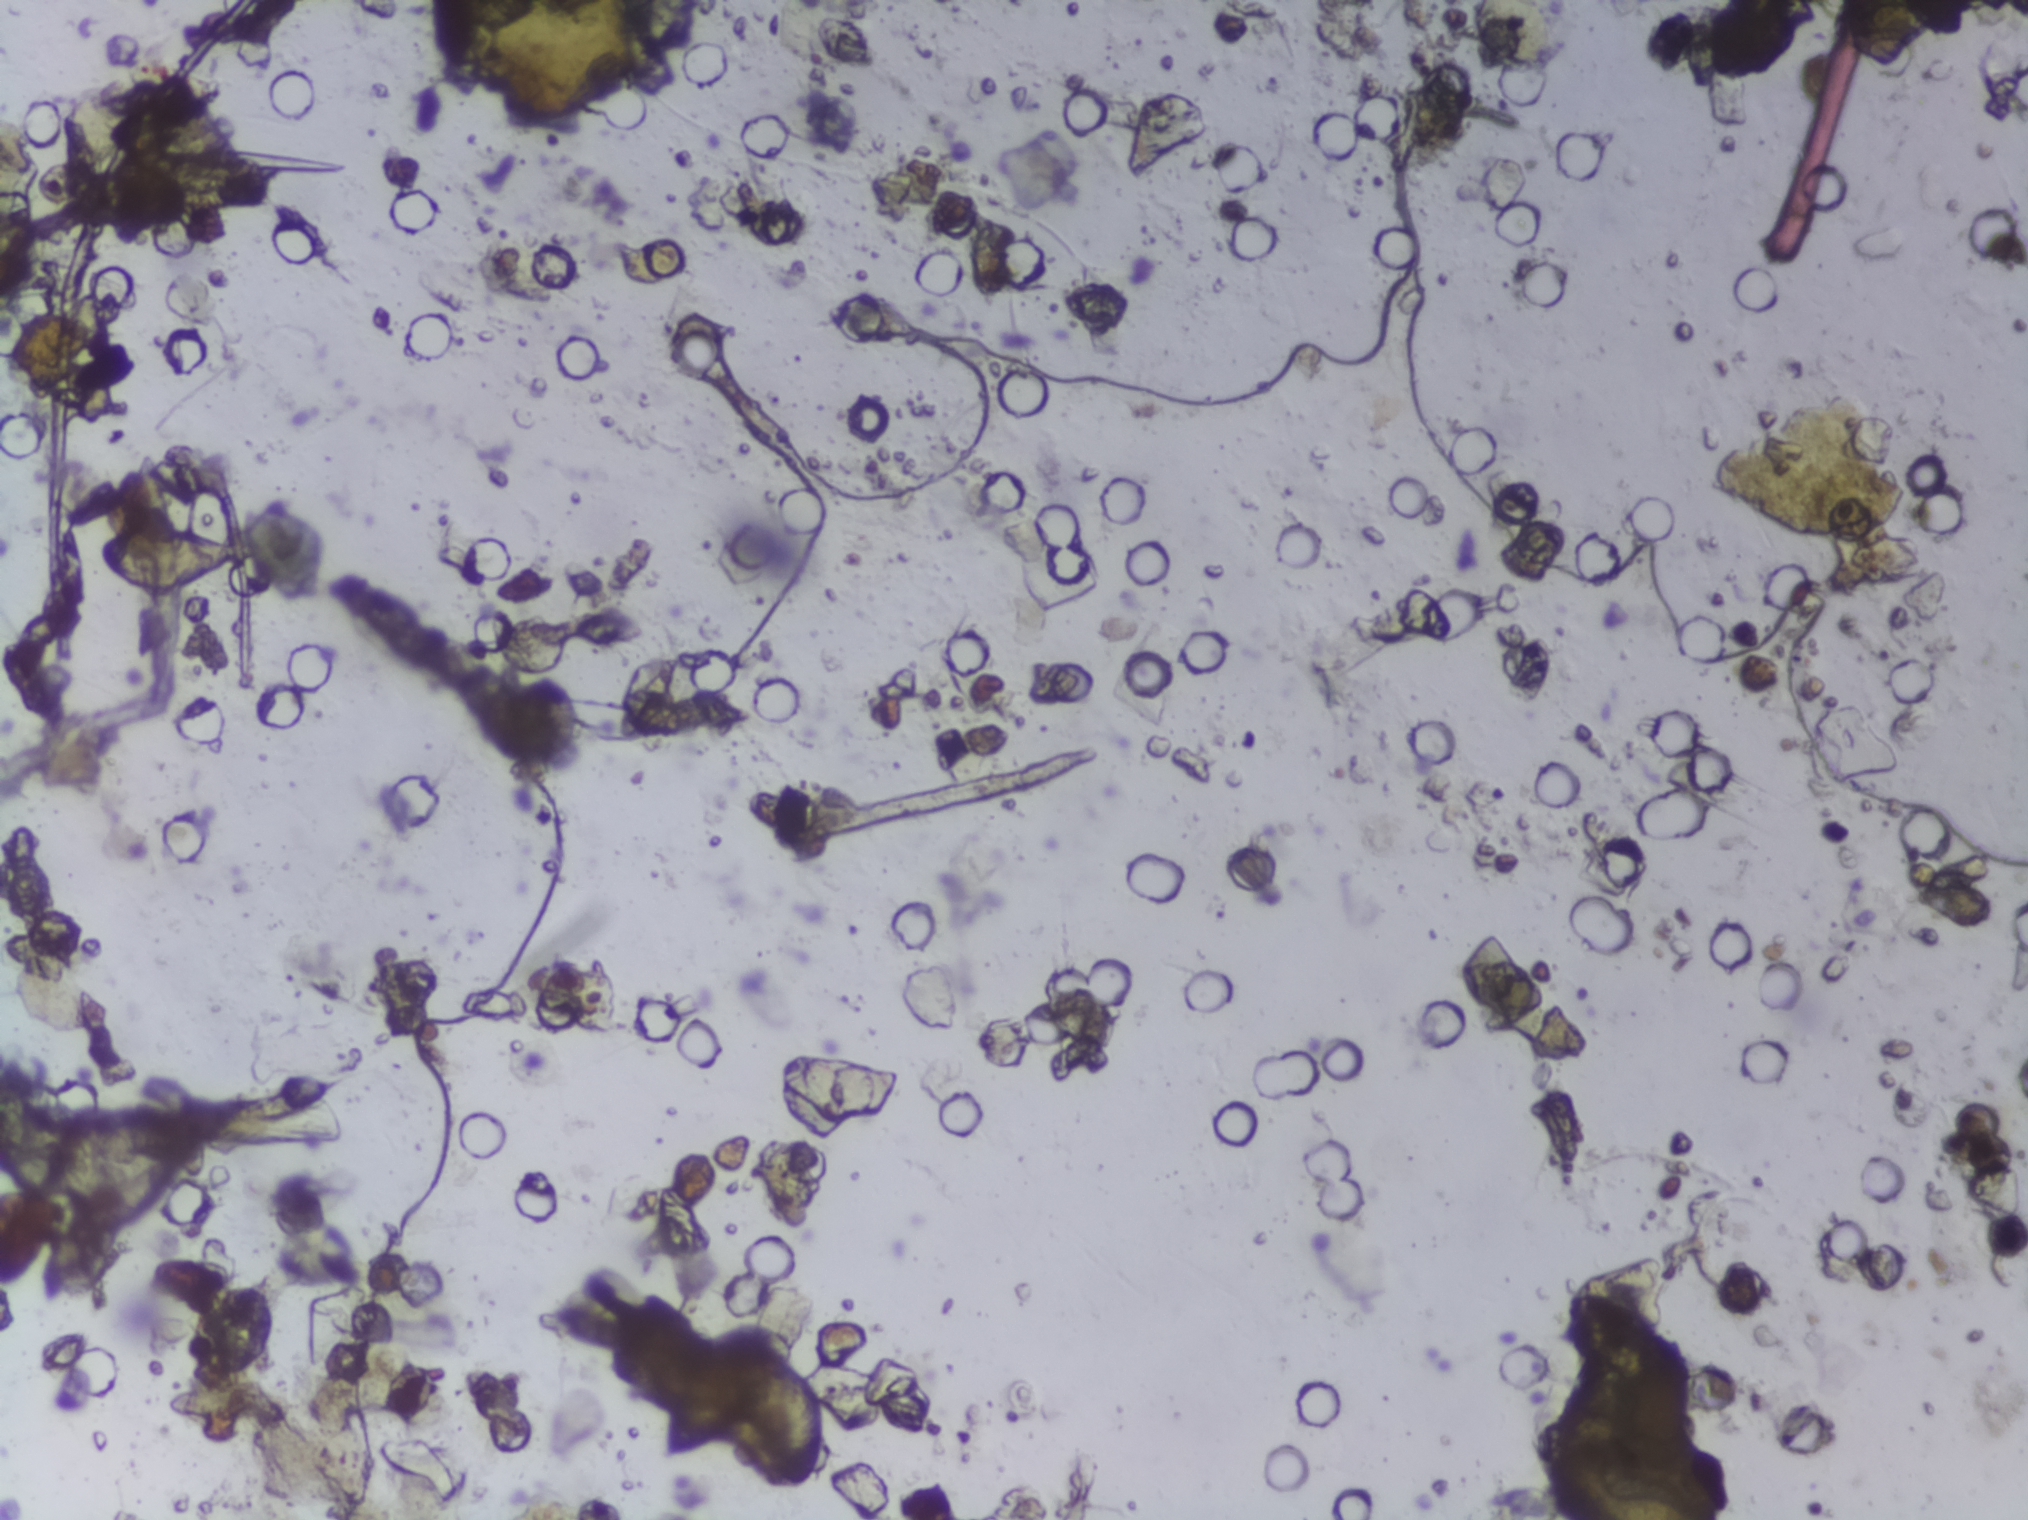
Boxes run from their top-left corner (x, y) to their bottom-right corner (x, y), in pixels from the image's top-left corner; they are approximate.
Schistosoma eggs, outlined areas: (656, 1323) to (828, 1498). A single outlined area may contain several eggs.
Photograph from an automated digital microscope: urine filter membrane, 4× objective.